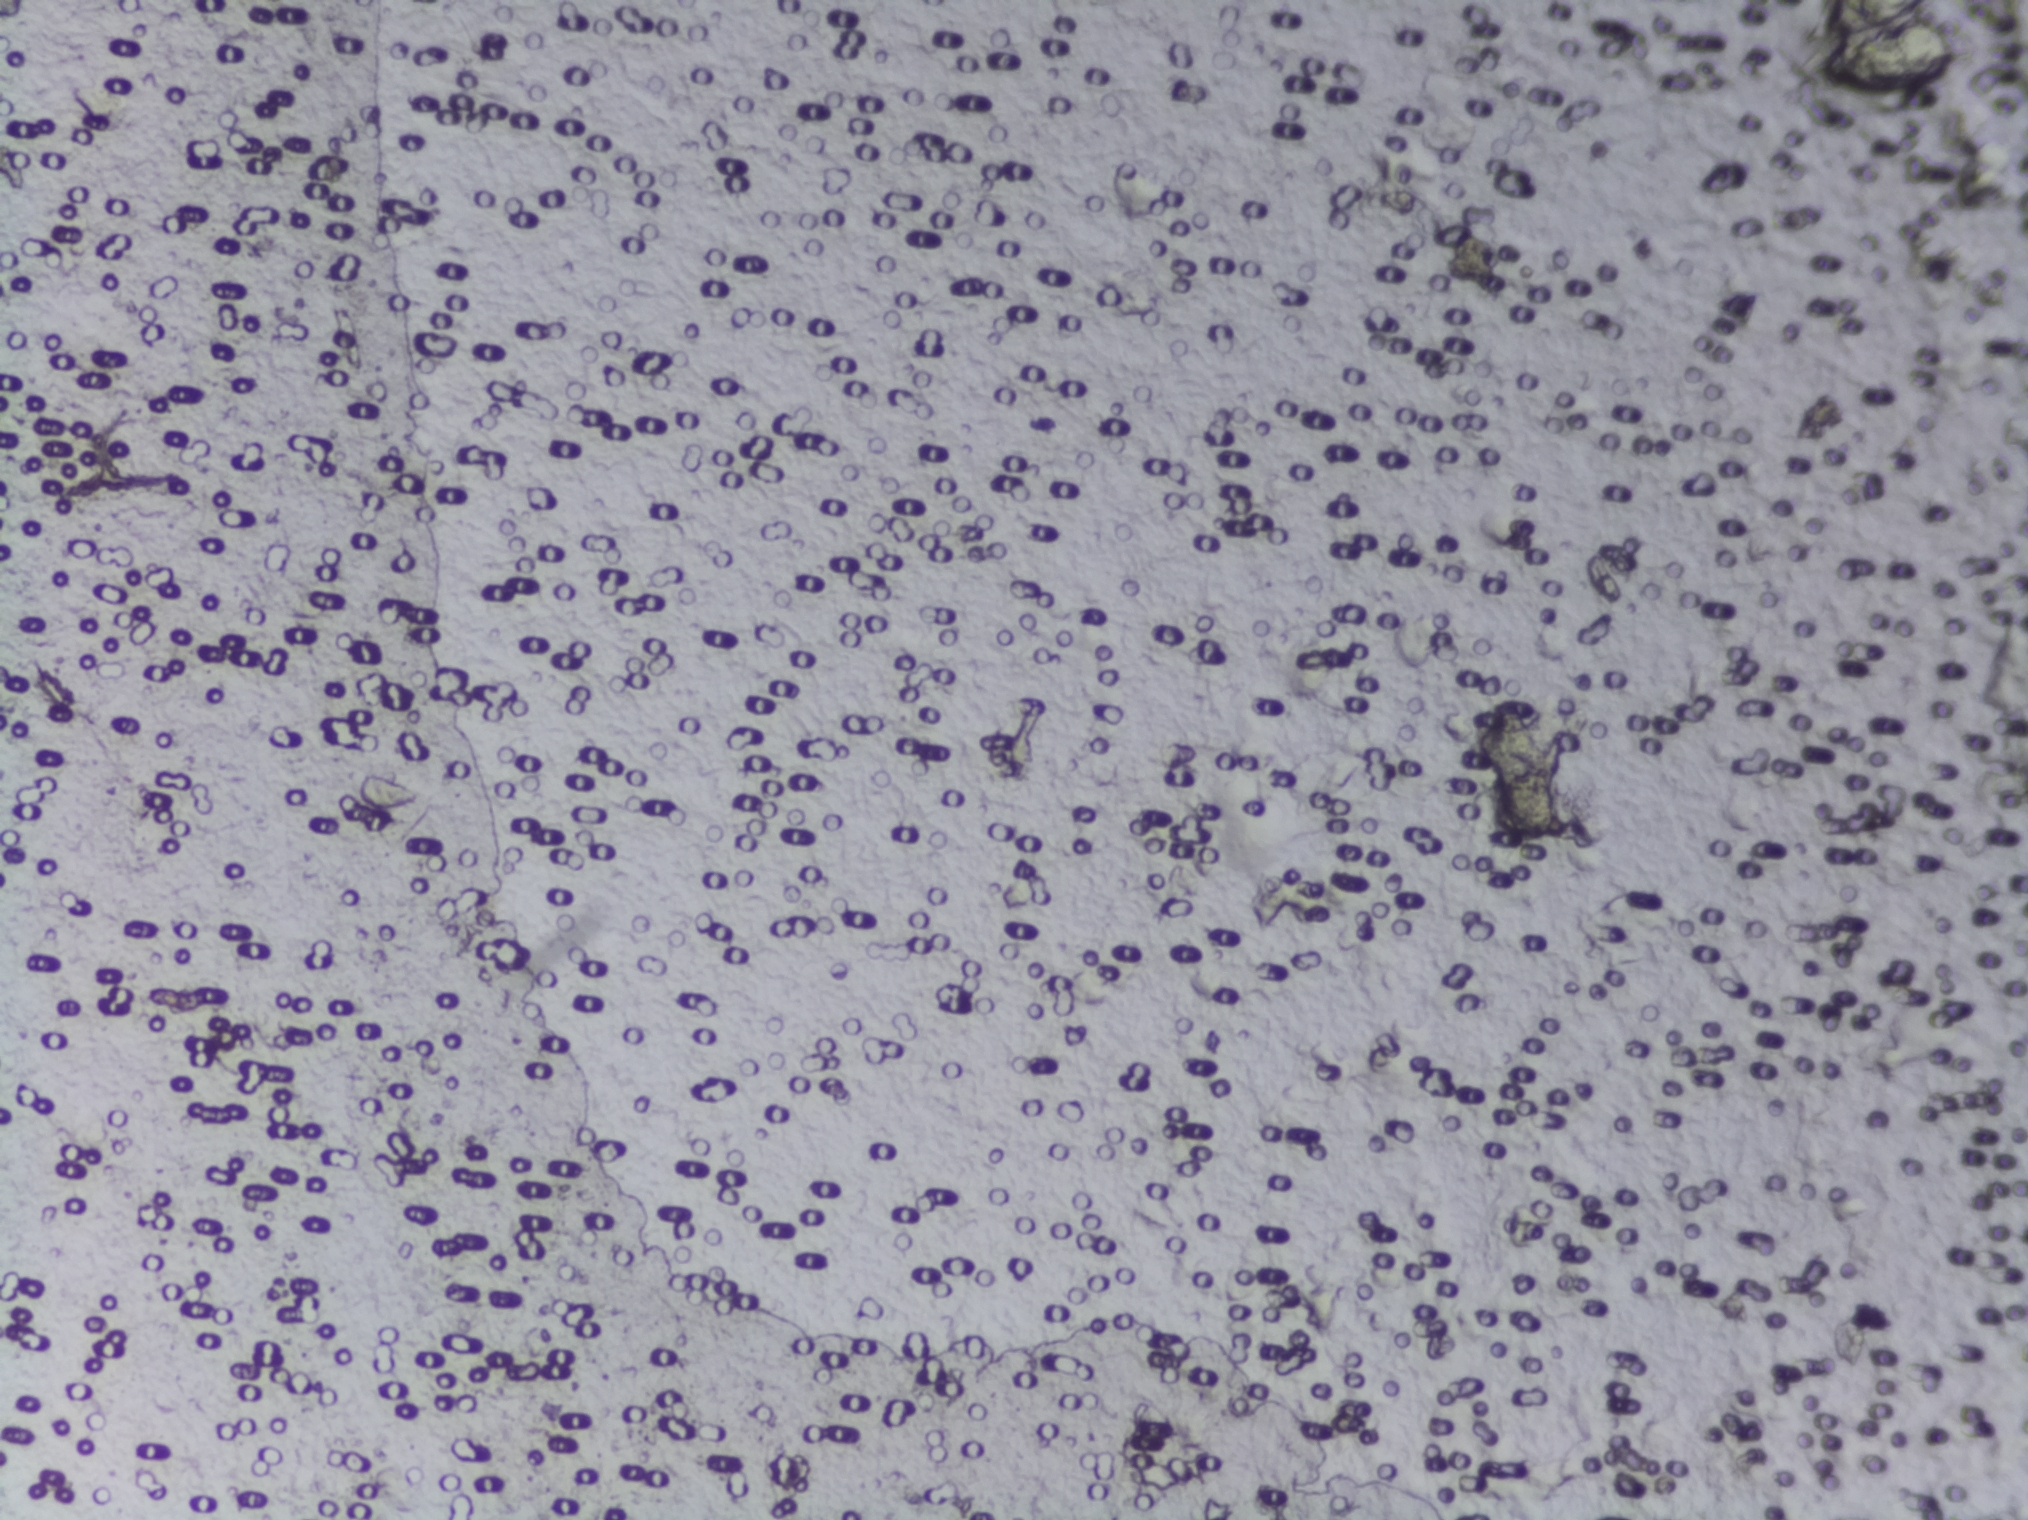
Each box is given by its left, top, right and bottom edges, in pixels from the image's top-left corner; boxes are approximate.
Findings: one area outlined as Schistosoma eggs. Location: (left=1811, top=0, right=1951, bottom=93) (reaching the top edge of the frame). An outlined area can hold more than one egg.
One field of view of a urine filter membrane, 4× objective, 2028 × 1520 pixels. The field of view is about 1.5 mm × 1.1 mm.